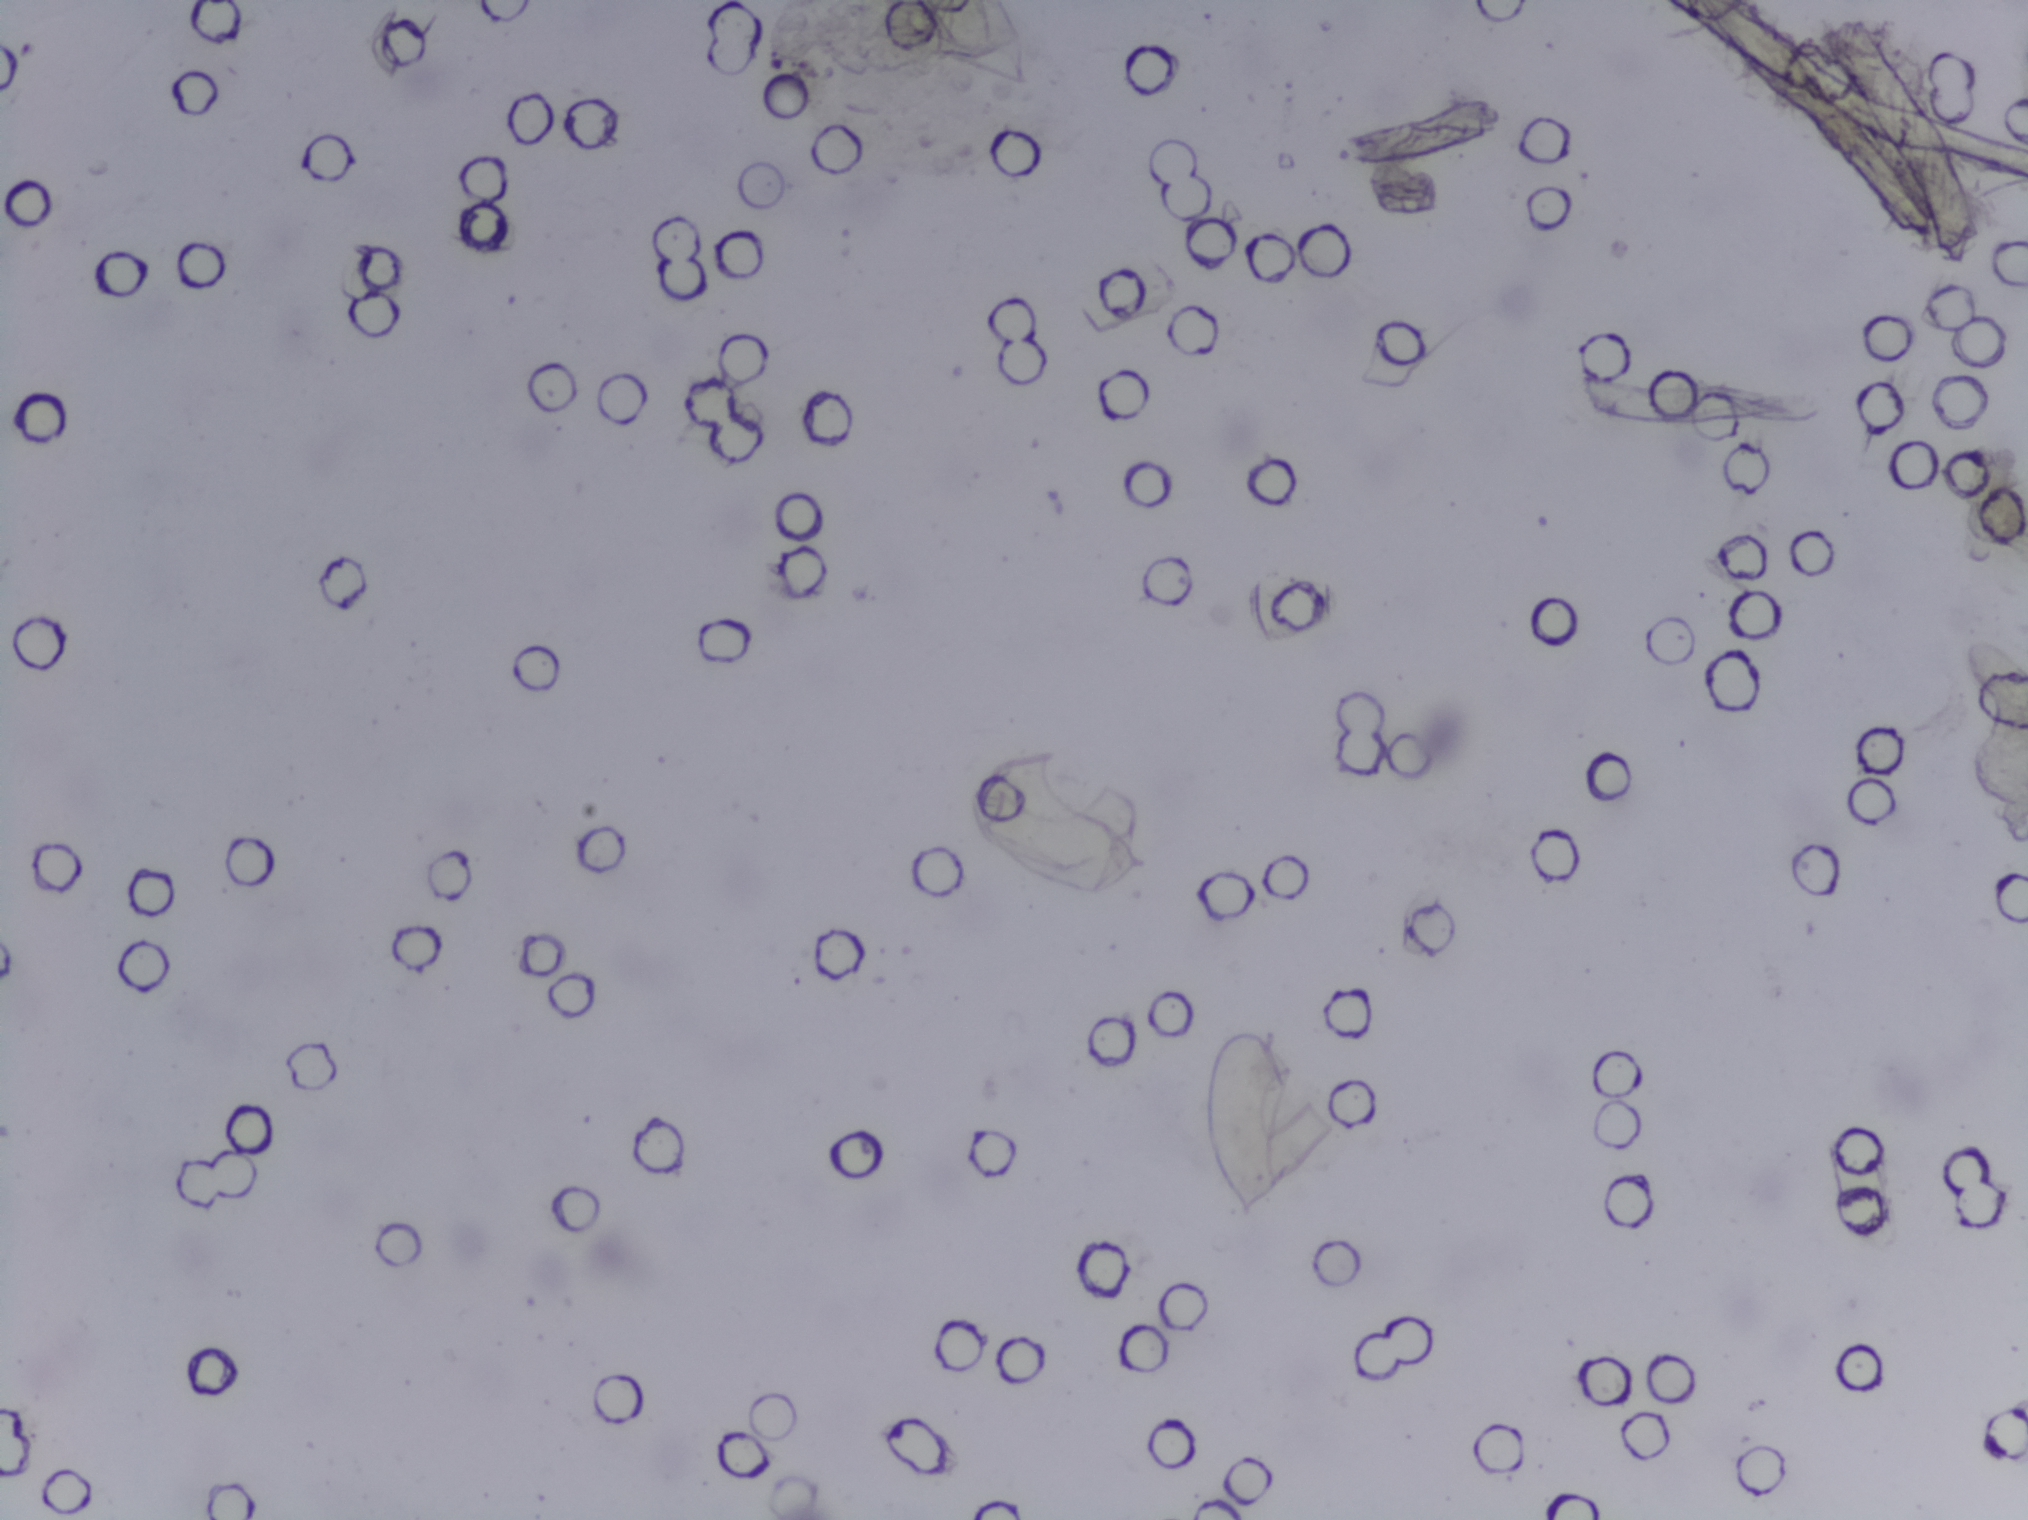
Photograph from an automated digital microscope: urine filter membrane, 4× objective.
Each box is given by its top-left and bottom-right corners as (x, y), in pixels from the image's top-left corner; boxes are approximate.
Areas outlined as Schistosoma eggs: top-left (959, 756), bottom-right (1159, 900); top-left (1204, 1013), bottom-right (1314, 1233). About 1.3% of the image's pixels are marked (the marked pixels themselves, not the boxes around them). An outlined area can hold more than one egg.